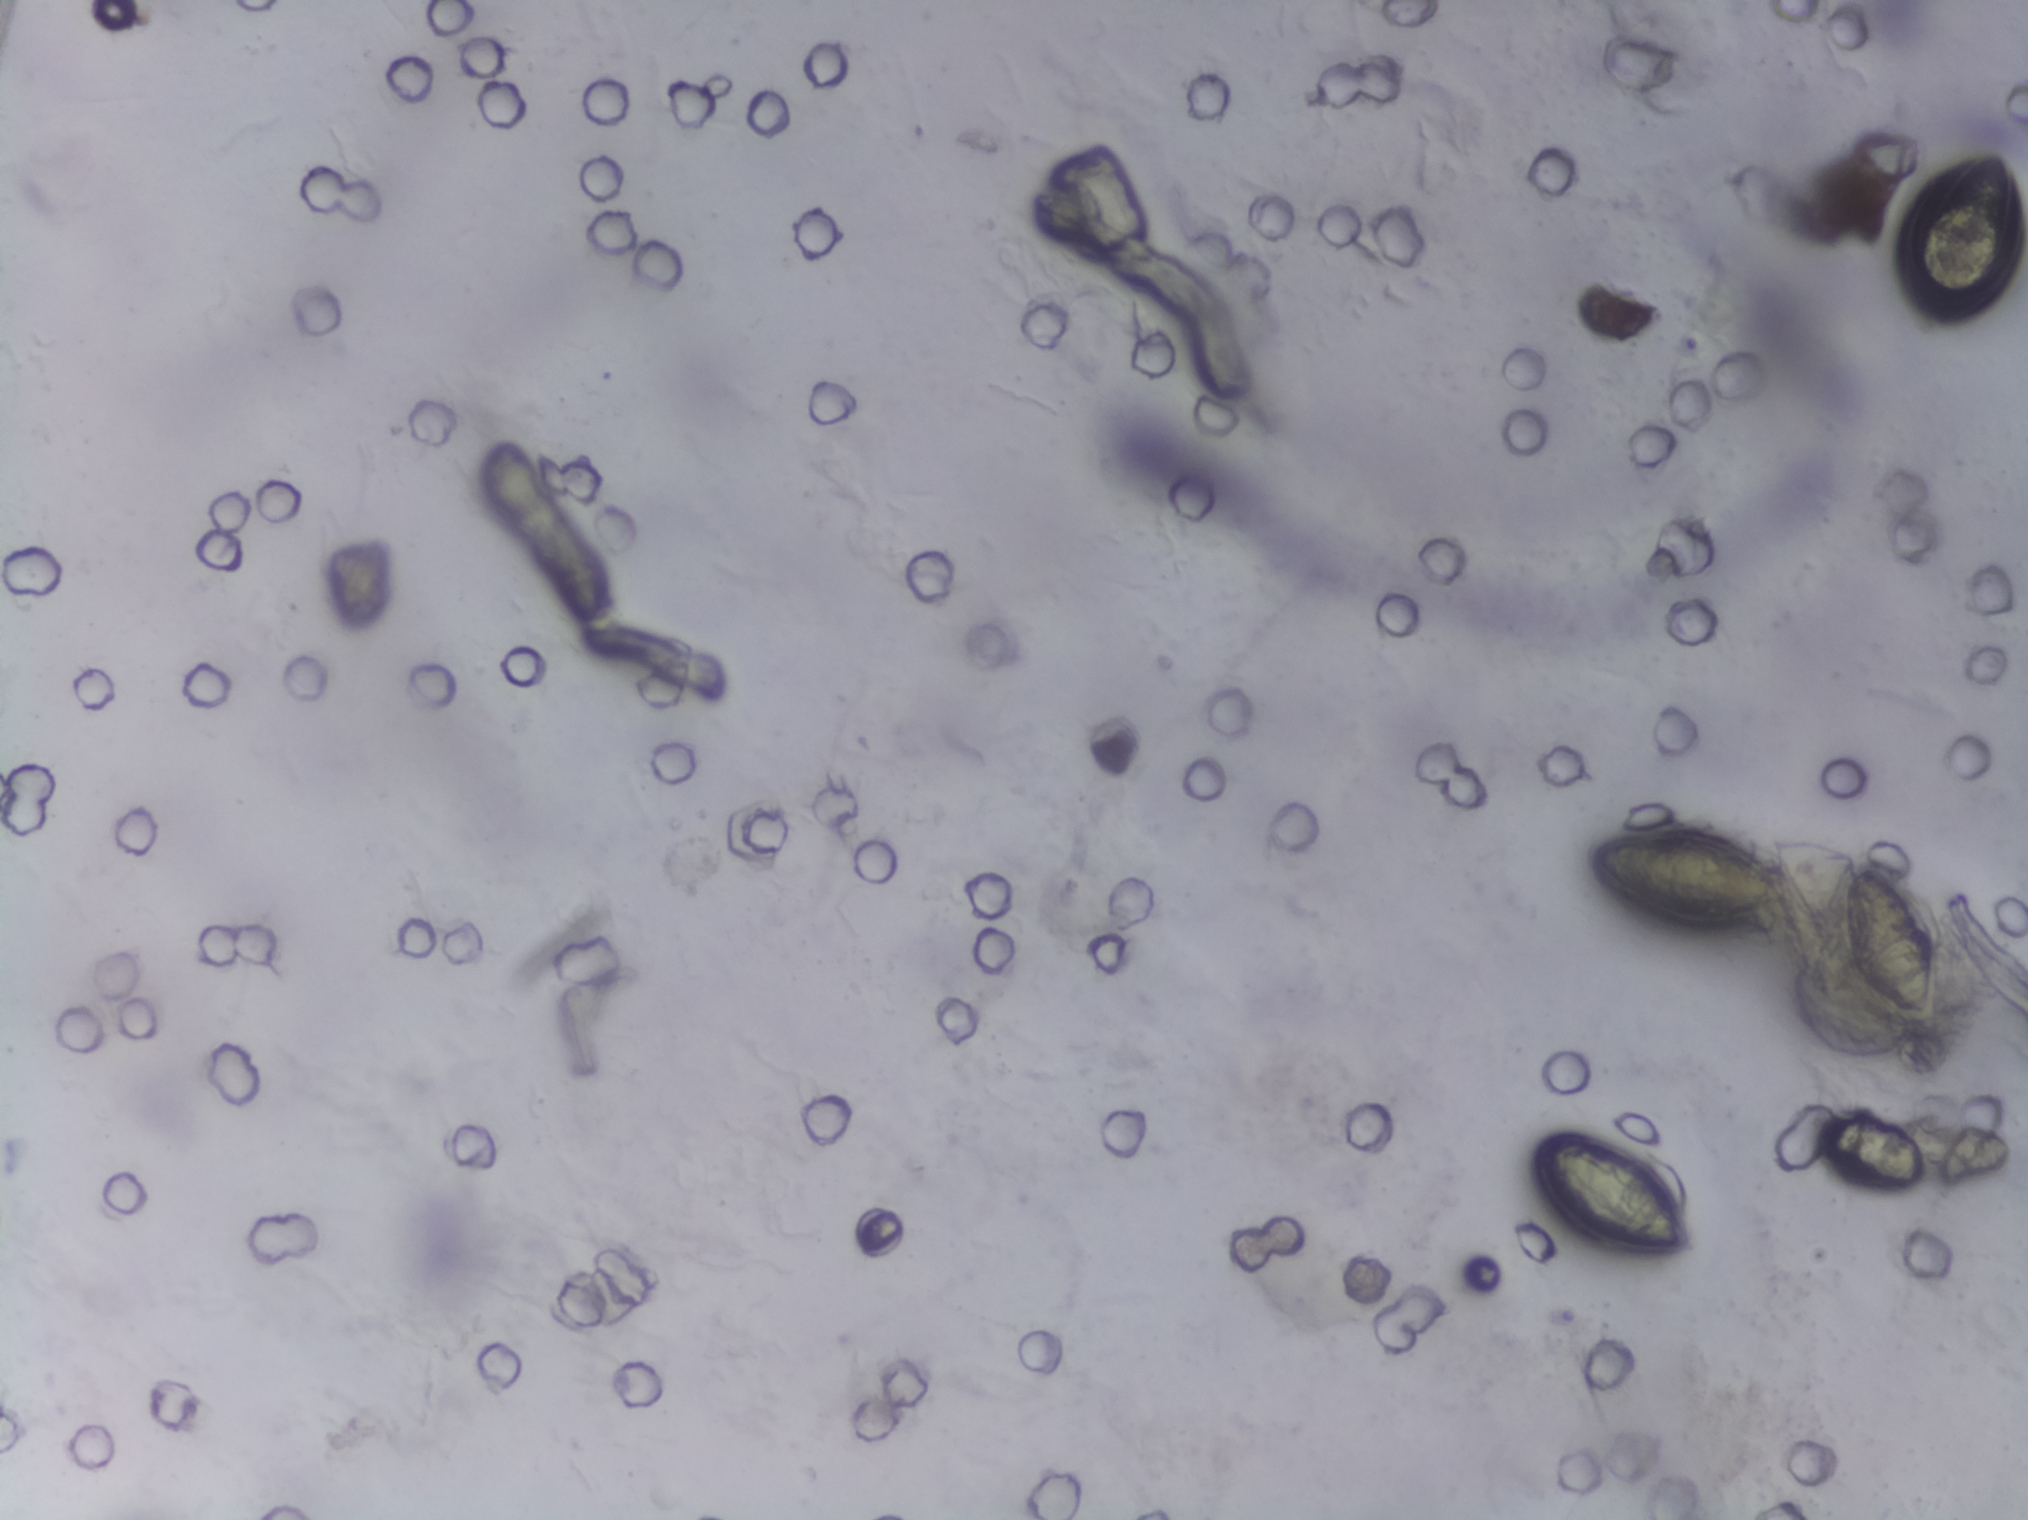
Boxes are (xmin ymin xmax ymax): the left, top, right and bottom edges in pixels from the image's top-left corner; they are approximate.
Areas outlined as Schistosoma eggs, left to right:
1. (xmin=1530 ymin=1133 xmax=1696 ymax=1255)
2. (xmin=1582 ymin=827 xmax=1787 ymax=932)
3. (xmin=1822 ymin=1115 xmax=1921 ymax=1191)
4. (xmin=1836 ymin=858 xmax=1936 ymax=1019)
5. (xmin=1906 ymin=144 xmax=2012 ymax=316)
Eggs that touch can end up inside the same outlined area.
One field of view of a urine filter membrane, 4× objective, 2028 × 1520 pixels.